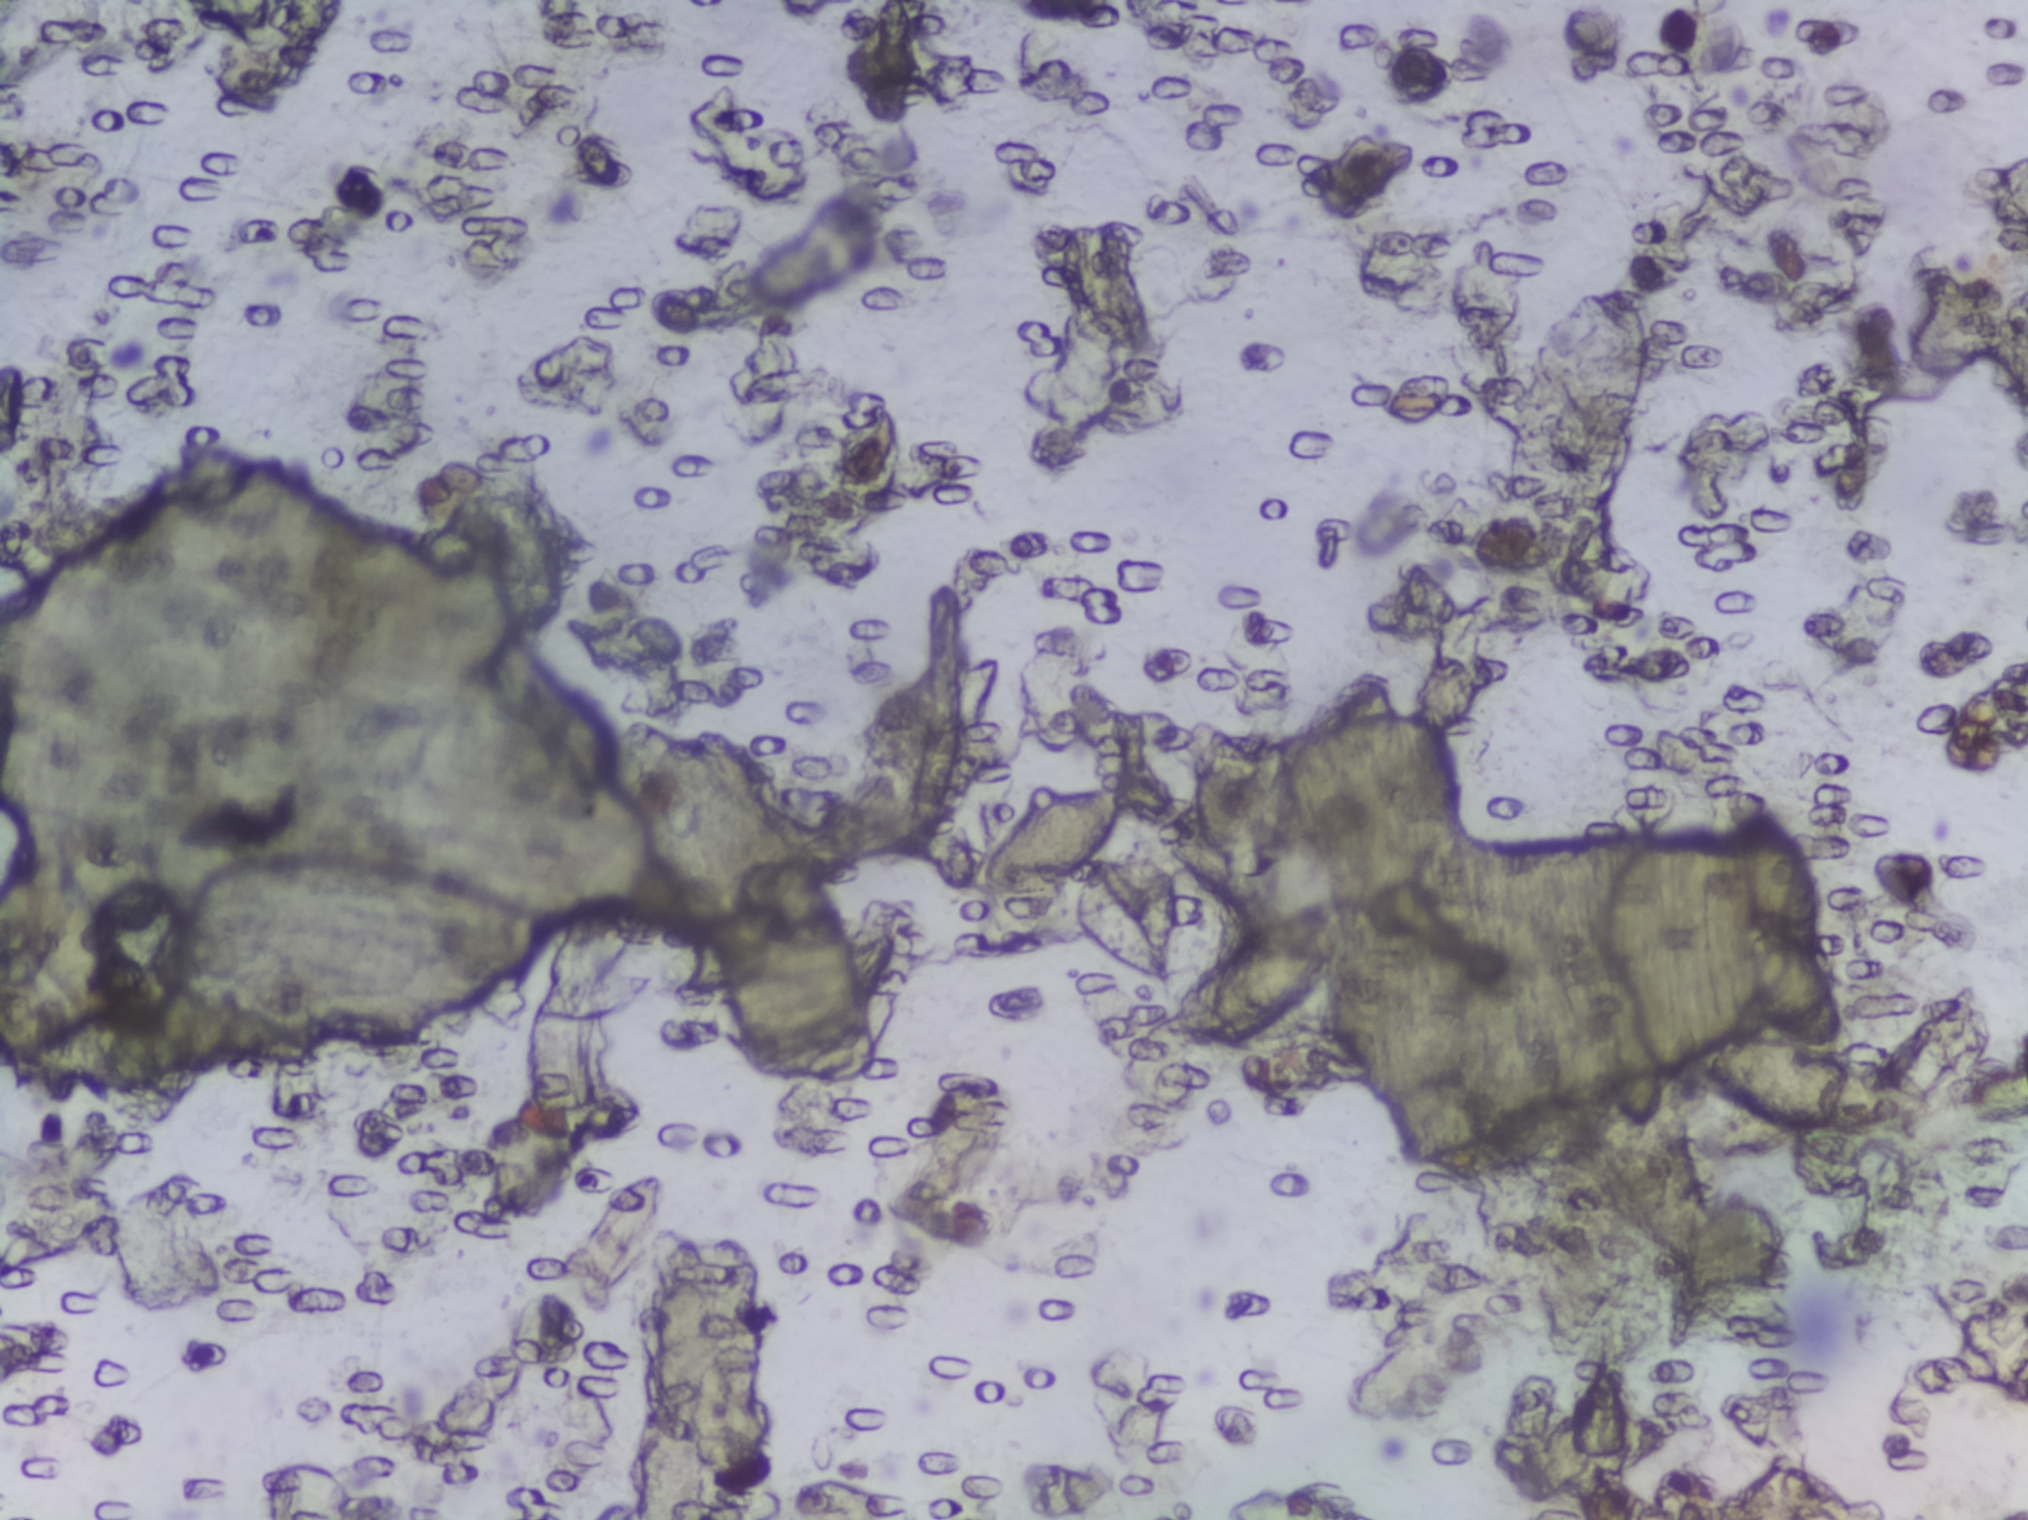
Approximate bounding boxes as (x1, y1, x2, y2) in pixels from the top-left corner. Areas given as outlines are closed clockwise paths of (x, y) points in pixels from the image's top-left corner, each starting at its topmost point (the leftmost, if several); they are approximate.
Outlined Schistosoma egg areas, left to right:
1. box (968, 782, 1124, 895)
2. box (1173, 948, 1328, 1040)
3. outline (1755, 799), (1774, 804), (1804, 839), (1822, 923), (1821, 959), (1846, 1012), (1845, 1037), (1835, 1050), (1903, 1093), (1910, 1115), (1895, 1127), (1847, 1137), (1776, 1130), (1719, 1105), (1686, 1068), (1686, 1050), (1708, 1036), (1765, 1028), (1747, 961), (1749, 924), (1757, 915), (1727, 834), (1721, 838), (1736, 811)
A single outlined area may contain several eggs. A marked egg may occasionally be S. mansoni rather than S. haematobium.
Microscope photograph (4× objective) of a membrane that a urine sample was filtered through. The field of view is about 1.5 mm × 1.1 mm.